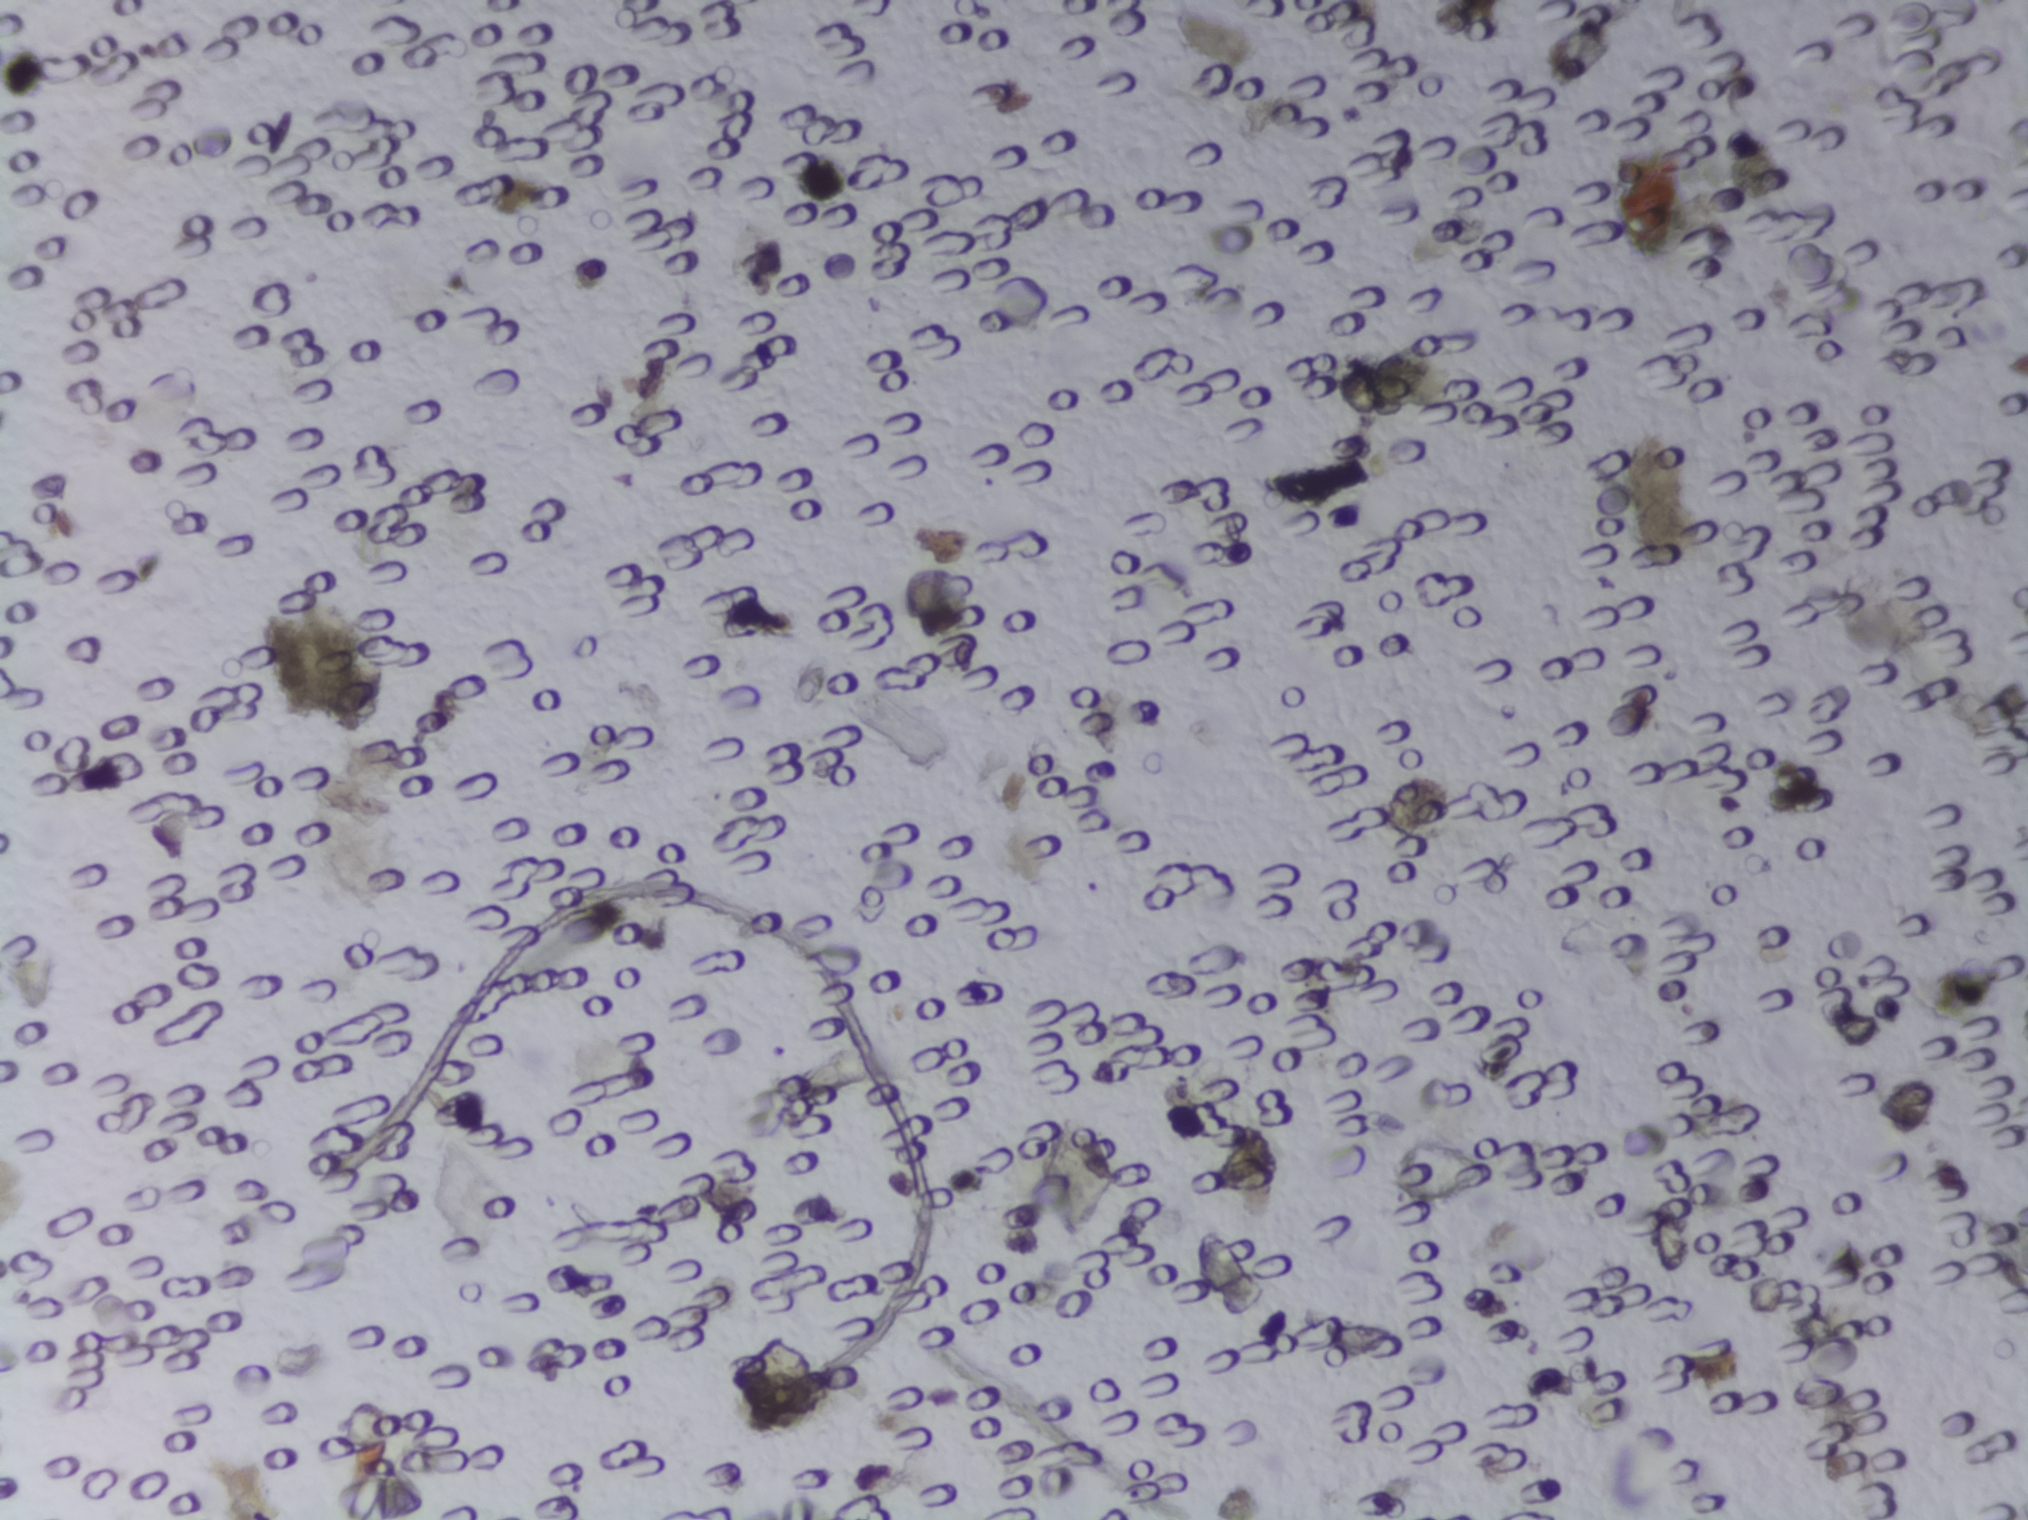
Urine filtration membrane under a 4× objective, photographed by an automated digital microscope. The field of view is about 1.5 mm × 1.1 mm.
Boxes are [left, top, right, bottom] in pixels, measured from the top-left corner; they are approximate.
Schistosoma eggs: none outlined.